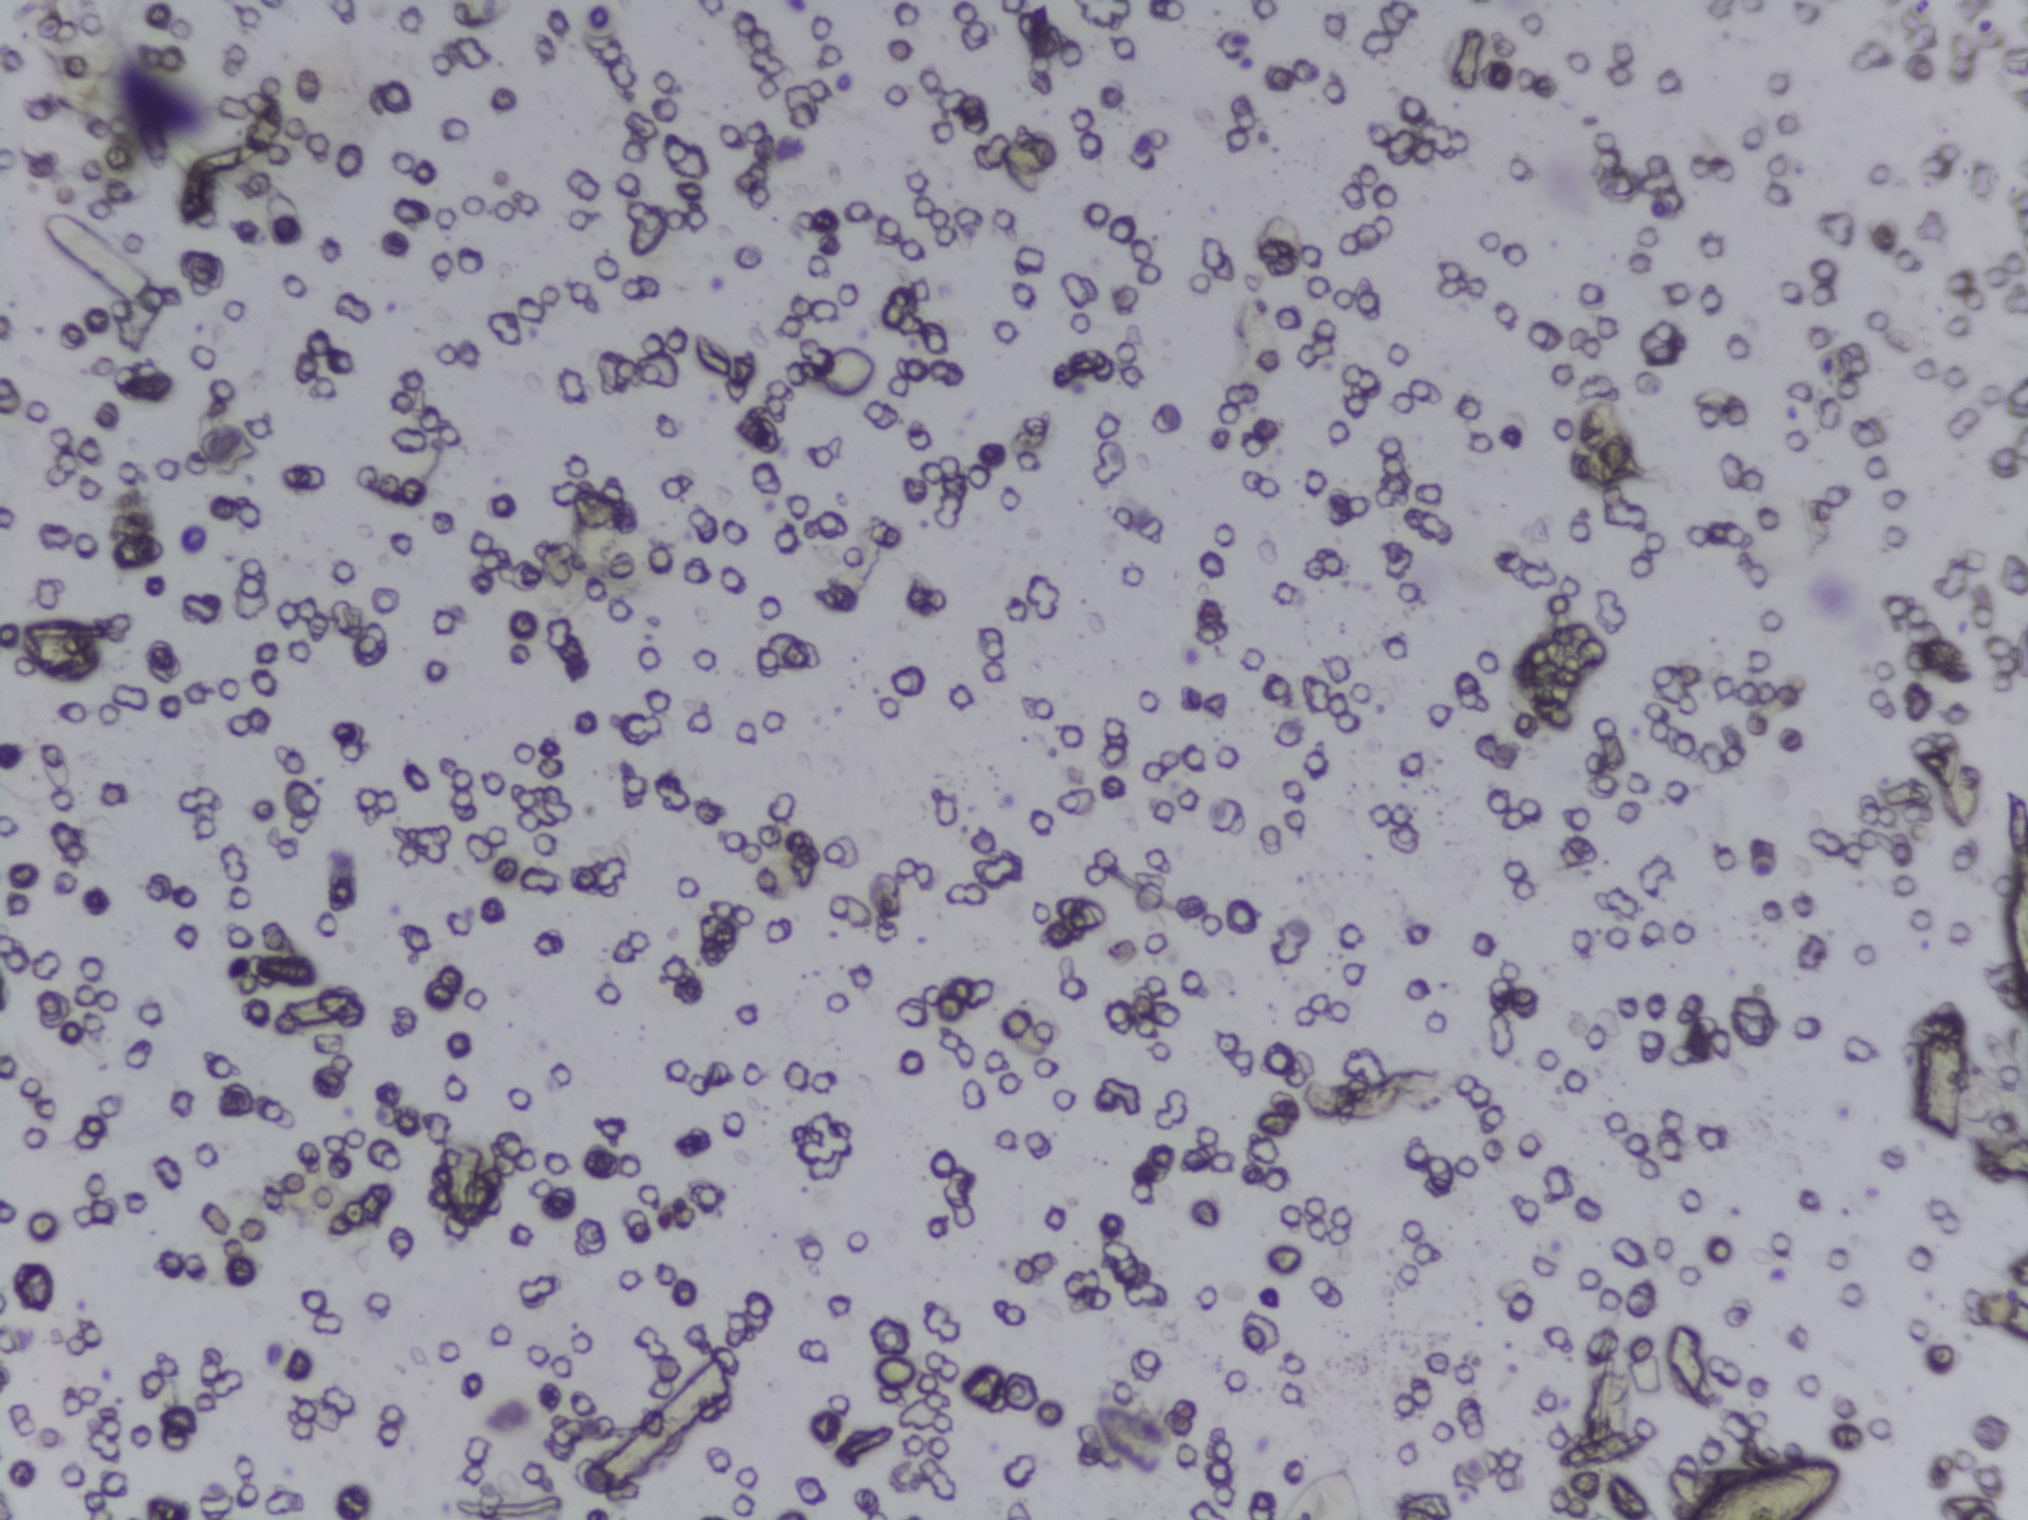
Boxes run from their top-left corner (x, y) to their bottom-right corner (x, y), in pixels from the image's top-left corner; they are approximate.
Findings: two areas outlined as Schistosoma eggs. Locations: (1279, 1462) to (1365, 1519) (reaching the bottom edge of the frame); (1679, 1458) to (1843, 1519) (reaching the bottom edge of the frame). An outlined area can hold more than one egg.
One field of view of a urine filter membrane, 4× objective, 2028 × 1520 pixels.